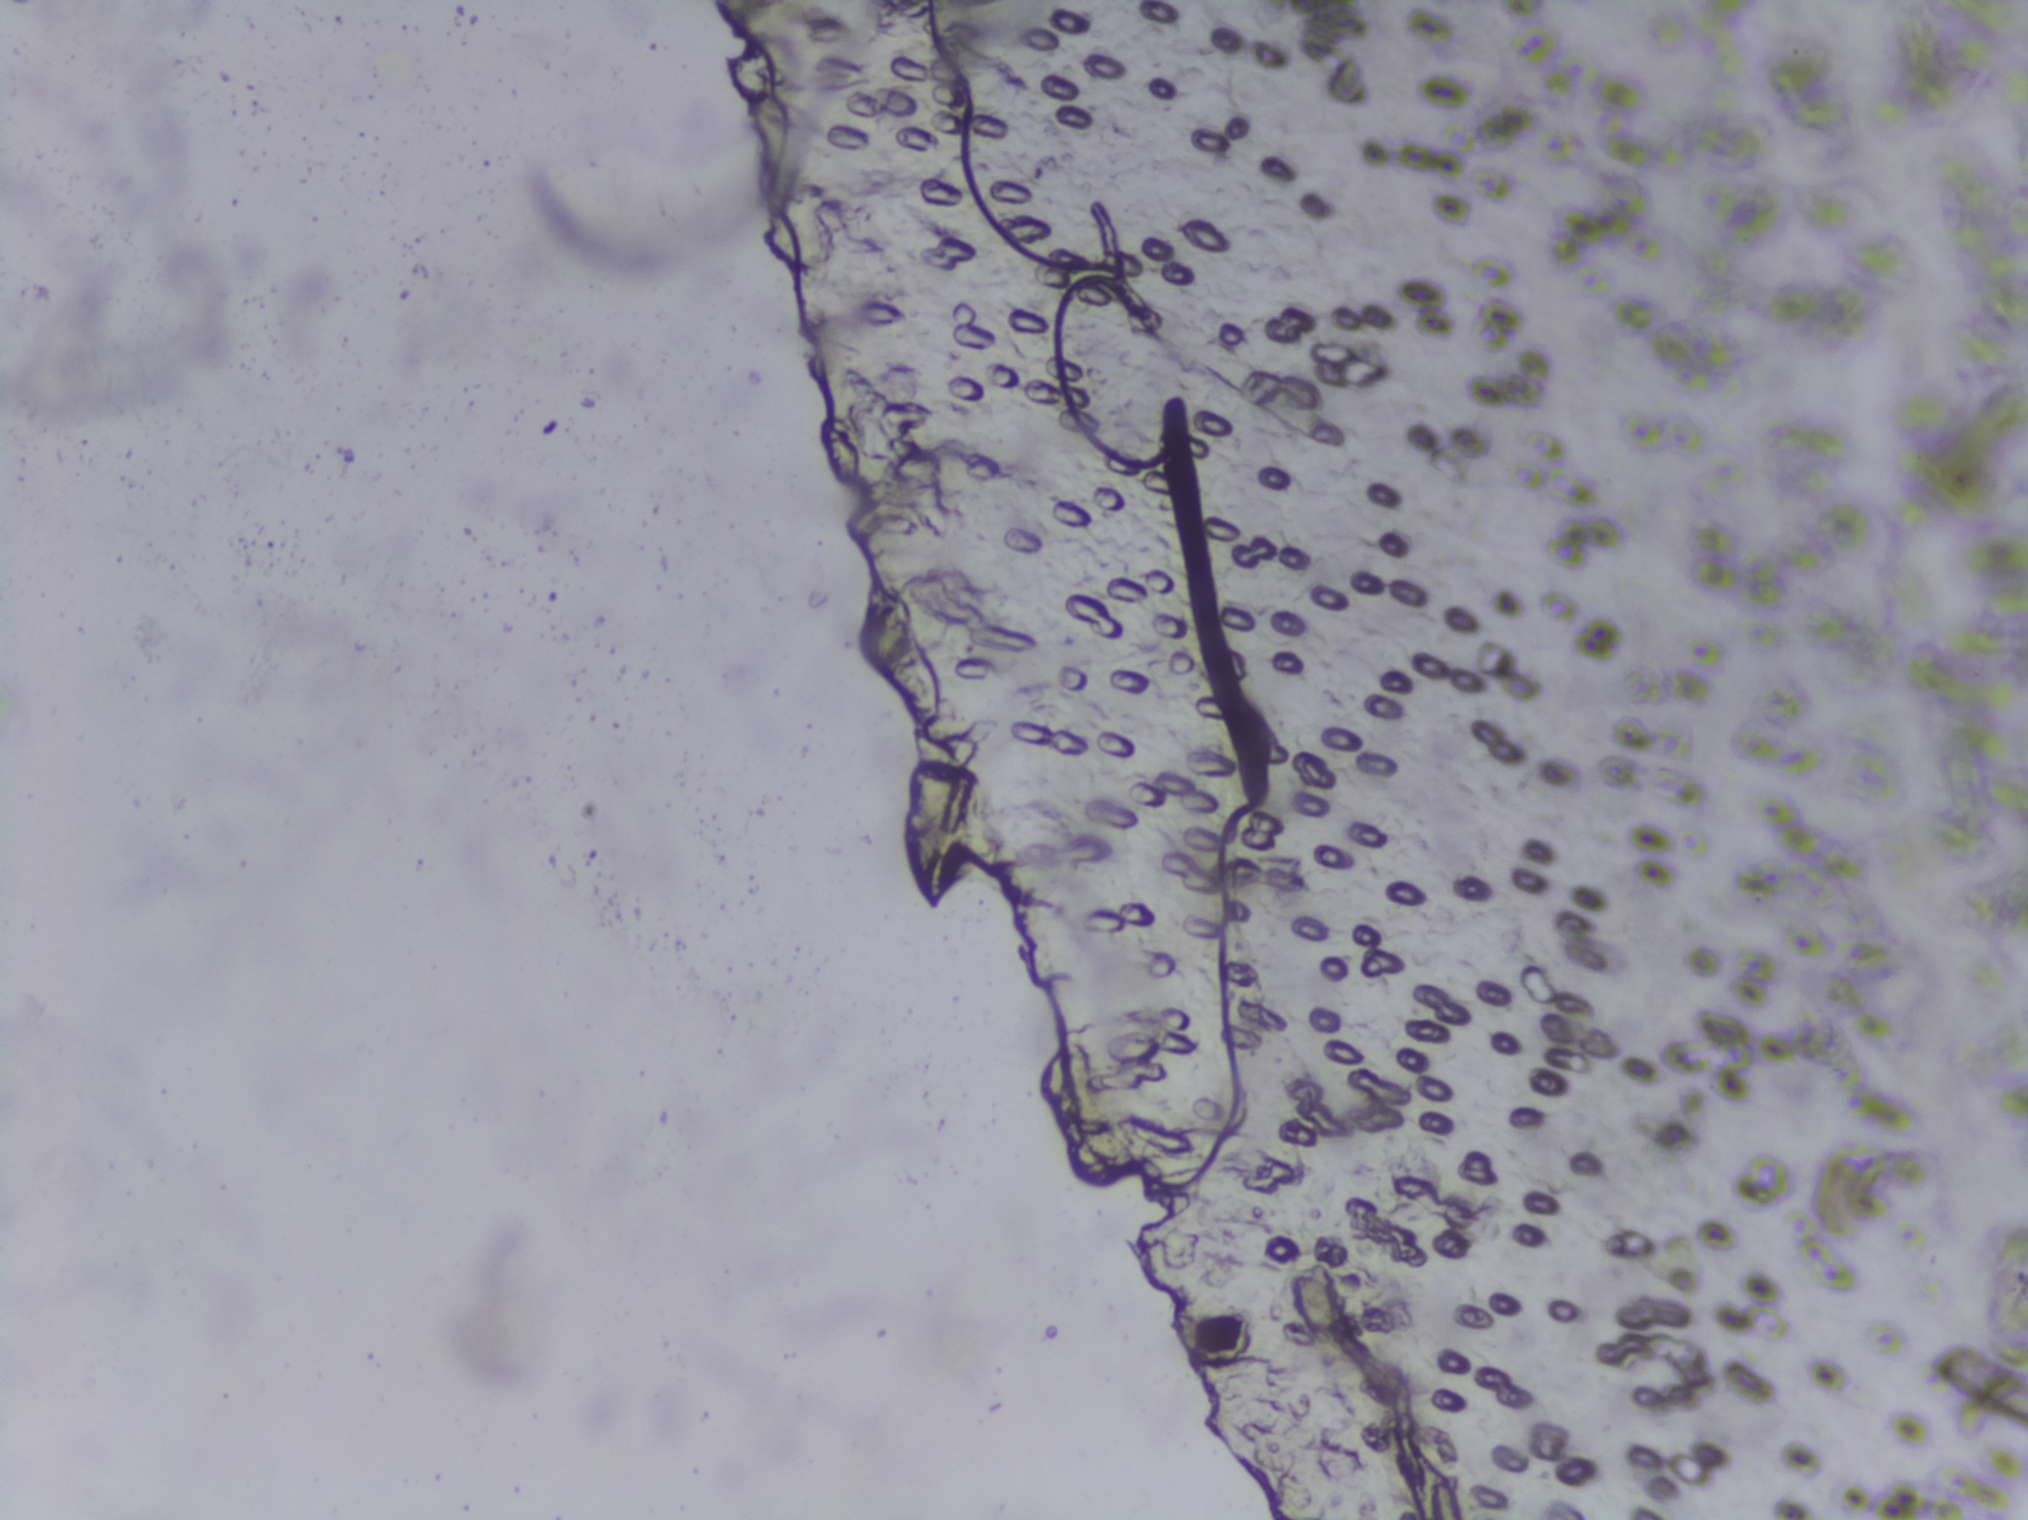
Urine filter membrane photographed through a 4× microscope objective.
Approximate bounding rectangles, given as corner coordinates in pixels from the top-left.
No Schistosoma egg is outlined in this image's expert annotation.